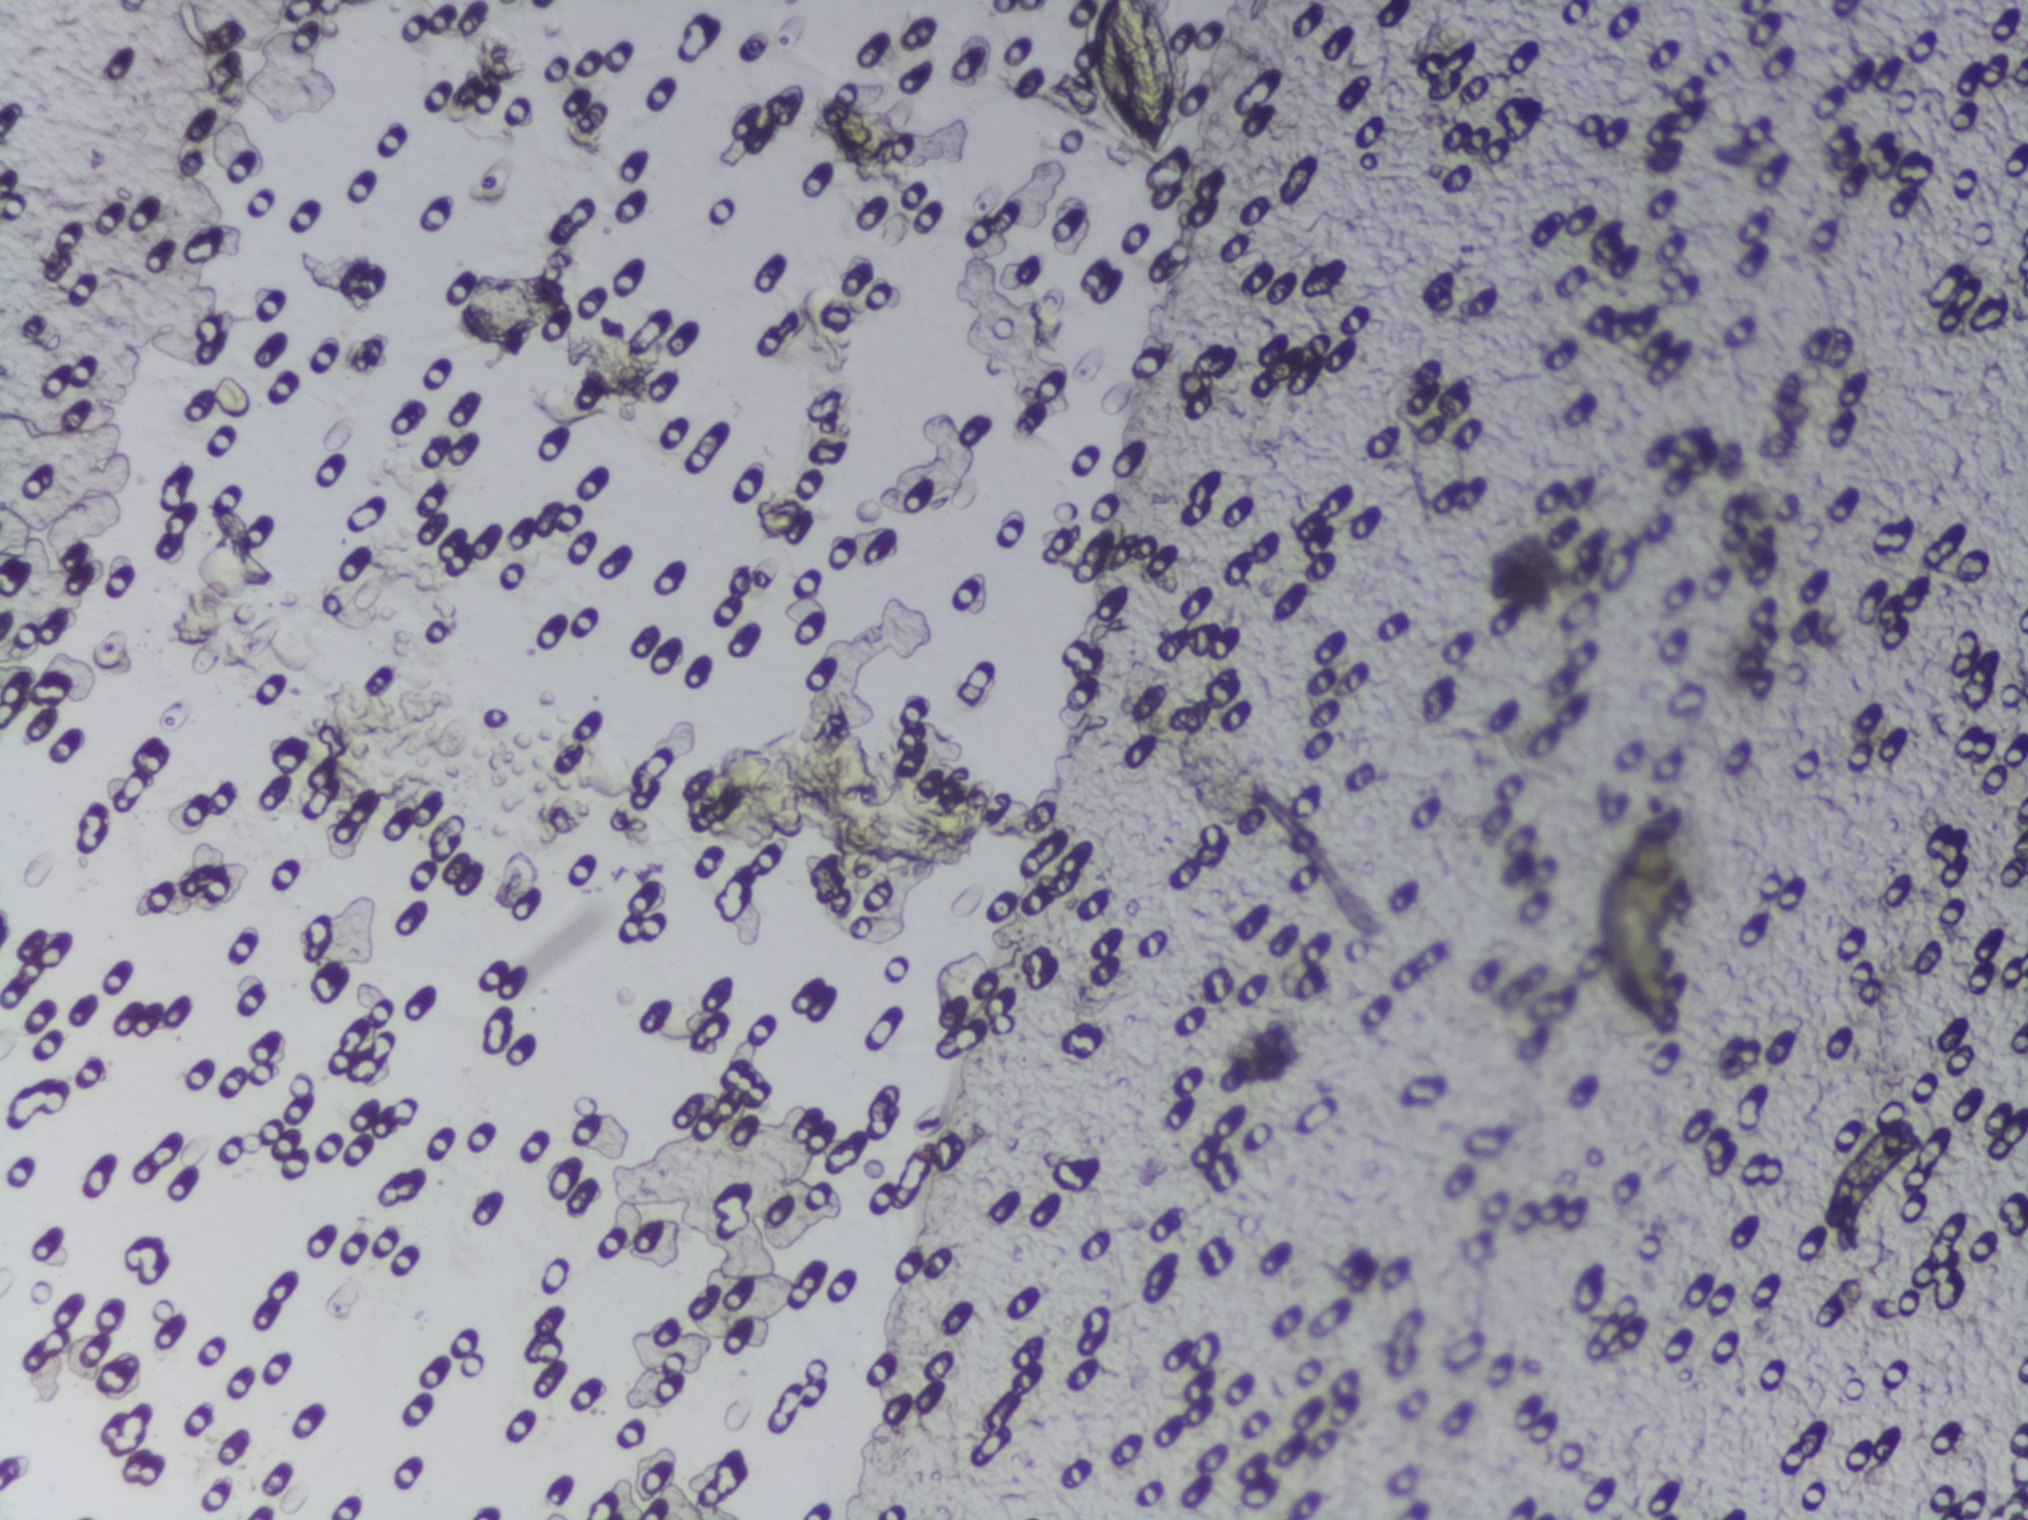
Photomicrograph of a urine filtration membrane, 4× objective.
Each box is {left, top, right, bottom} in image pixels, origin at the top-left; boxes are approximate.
Findings: one area outlined as Schistosoma eggs. Location: {1081, 0, 1185, 163} (reaching the top edge of the frame). A single outlined area may contain several eggs. A marked egg may occasionally be S. mansoni rather than S. haematobium.